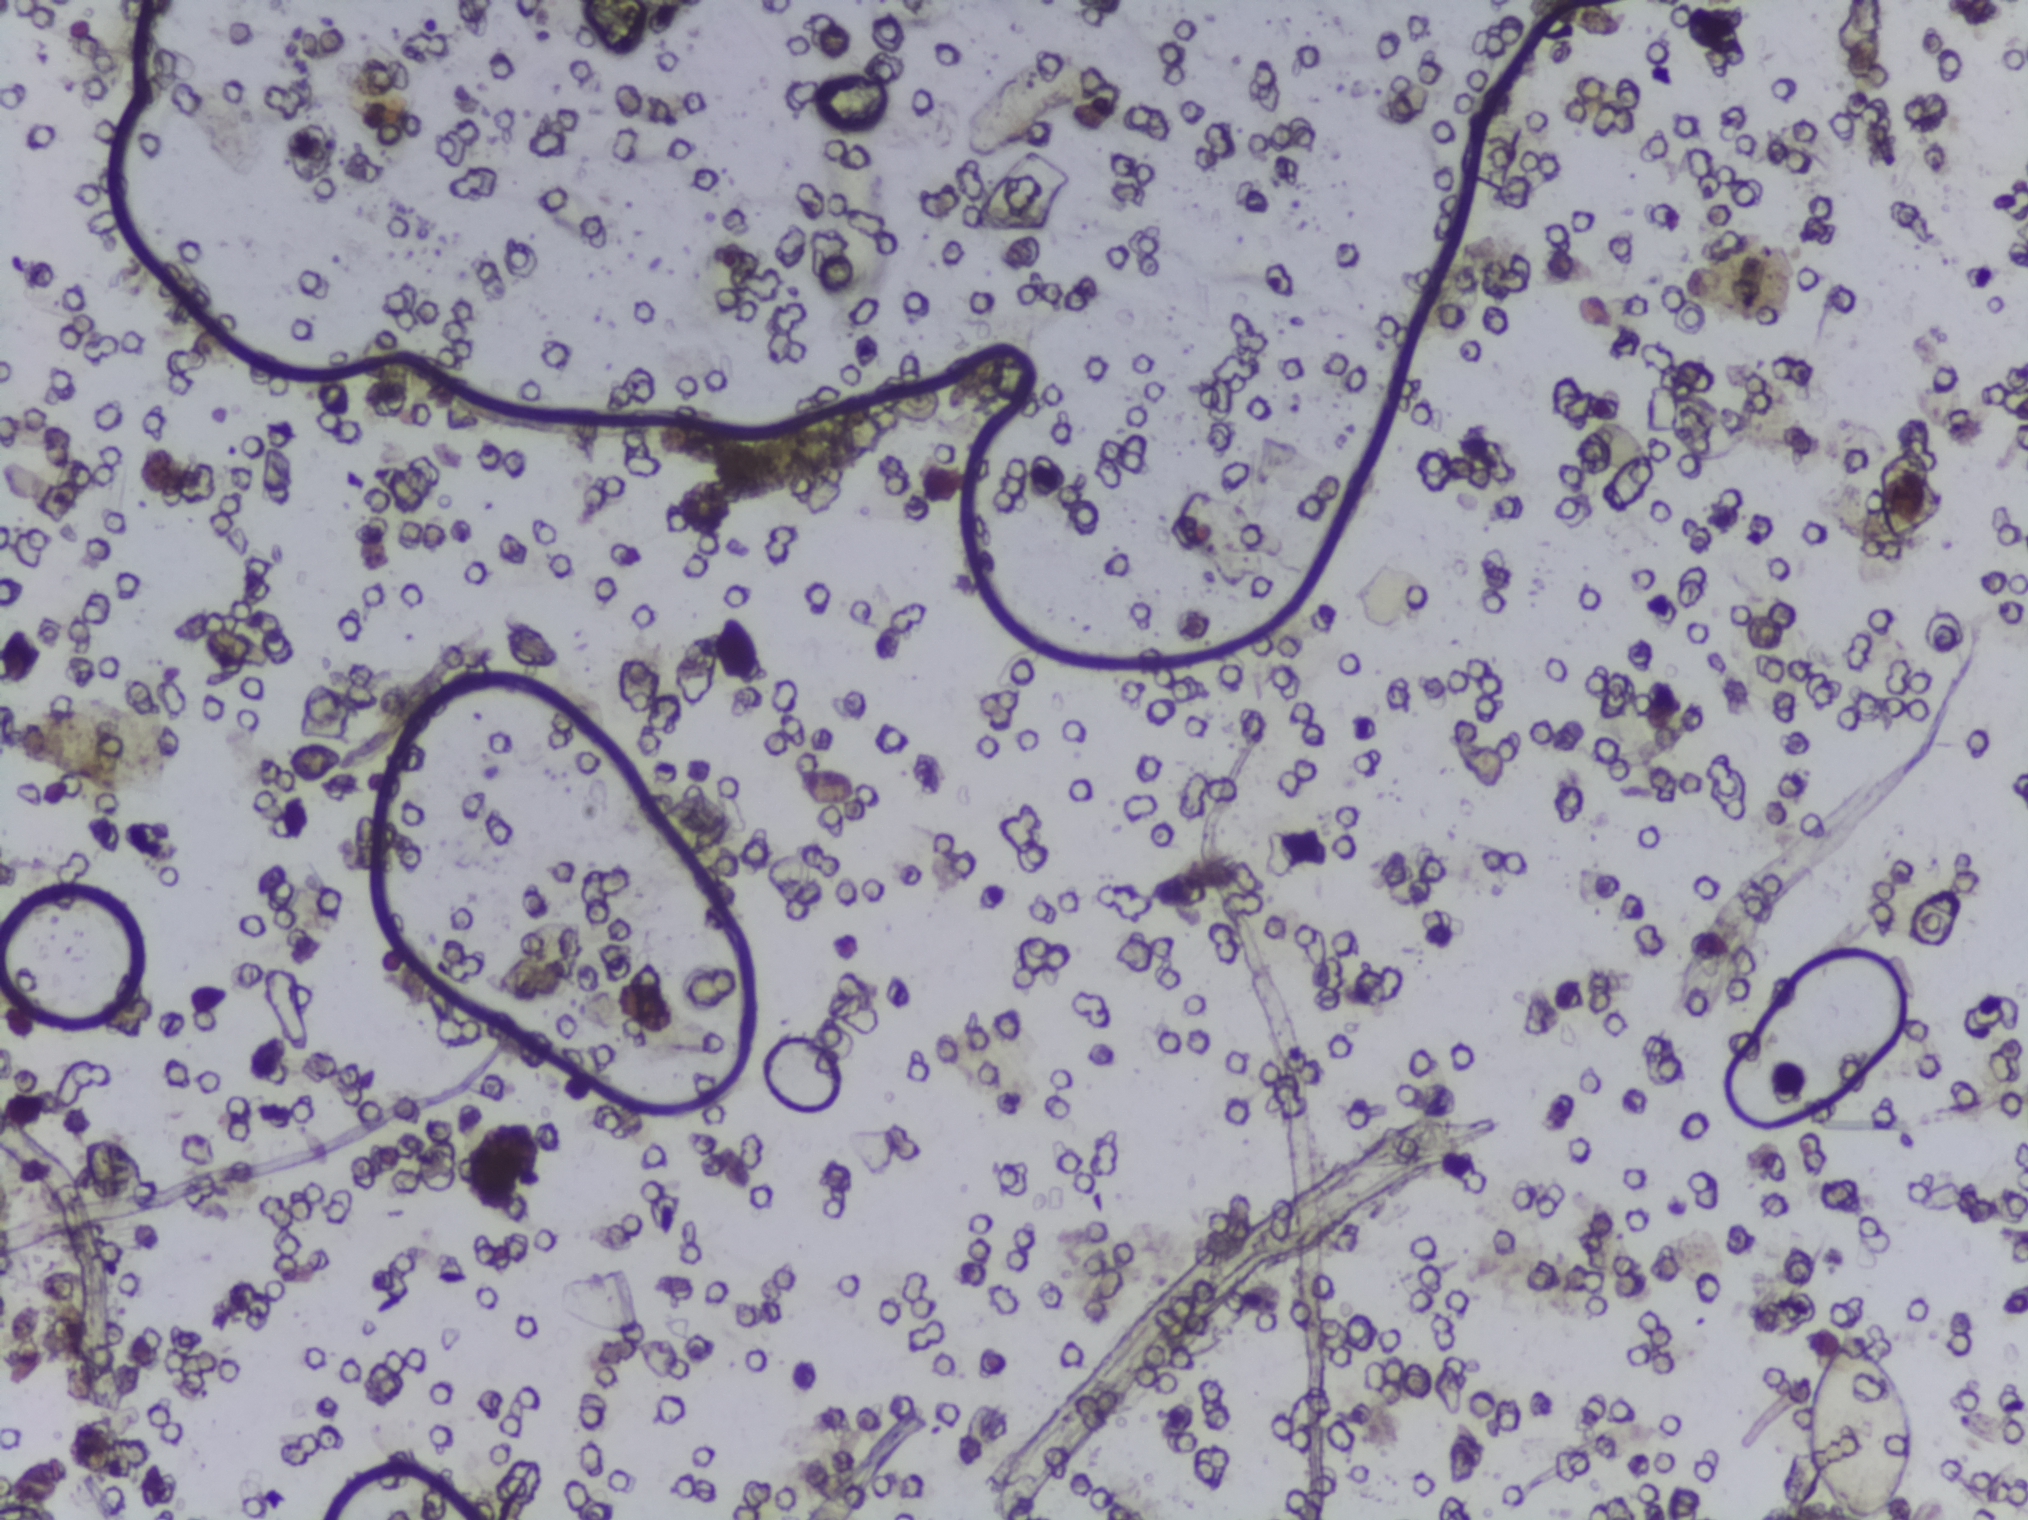
Photograph from an automated digital microscope: urine filter membrane, 4× objective.
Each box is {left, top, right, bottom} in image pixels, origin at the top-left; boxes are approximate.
Schistosoma eggs are outlined in one area of this image: {1804, 1321, 1913, 1519} (reaching the bottom edge of the frame). The marked pixels themselves, not the box around them, cover about 0.5% of the image. Eggs that touch can end up inside the same outlined area.